Urine filter membrane photographed through a 4× microscope objective.
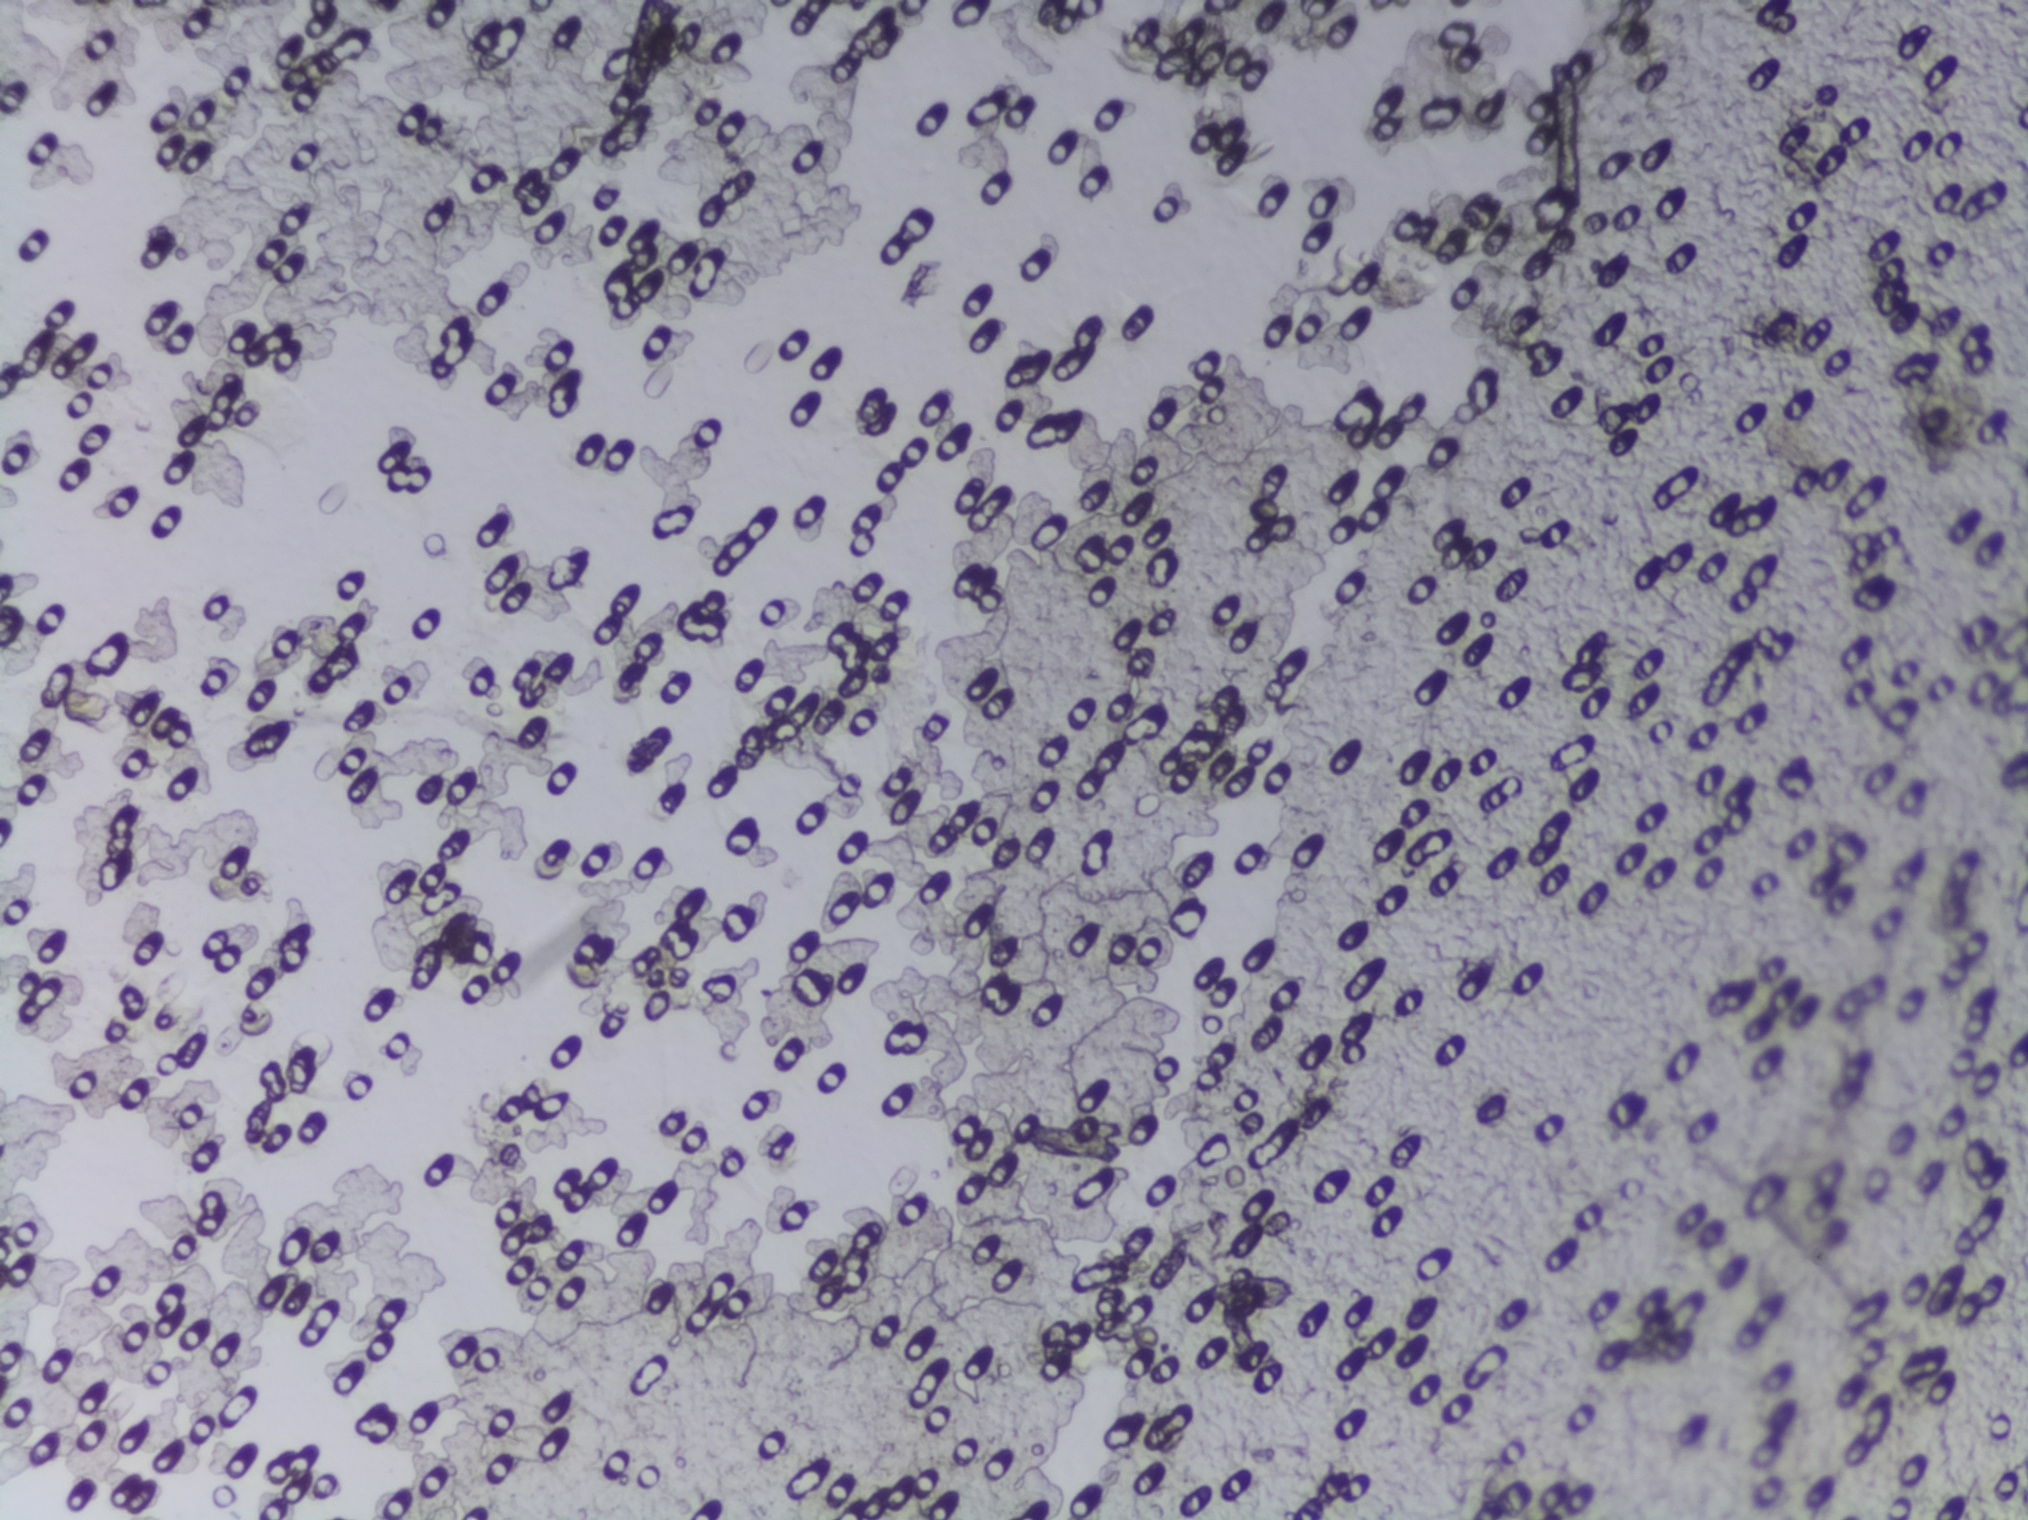
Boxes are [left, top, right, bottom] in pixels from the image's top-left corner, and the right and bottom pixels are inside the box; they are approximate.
Schistosoma eggs: none outlined.